Photomicrograph of a urine filtration membrane, 4× objective.
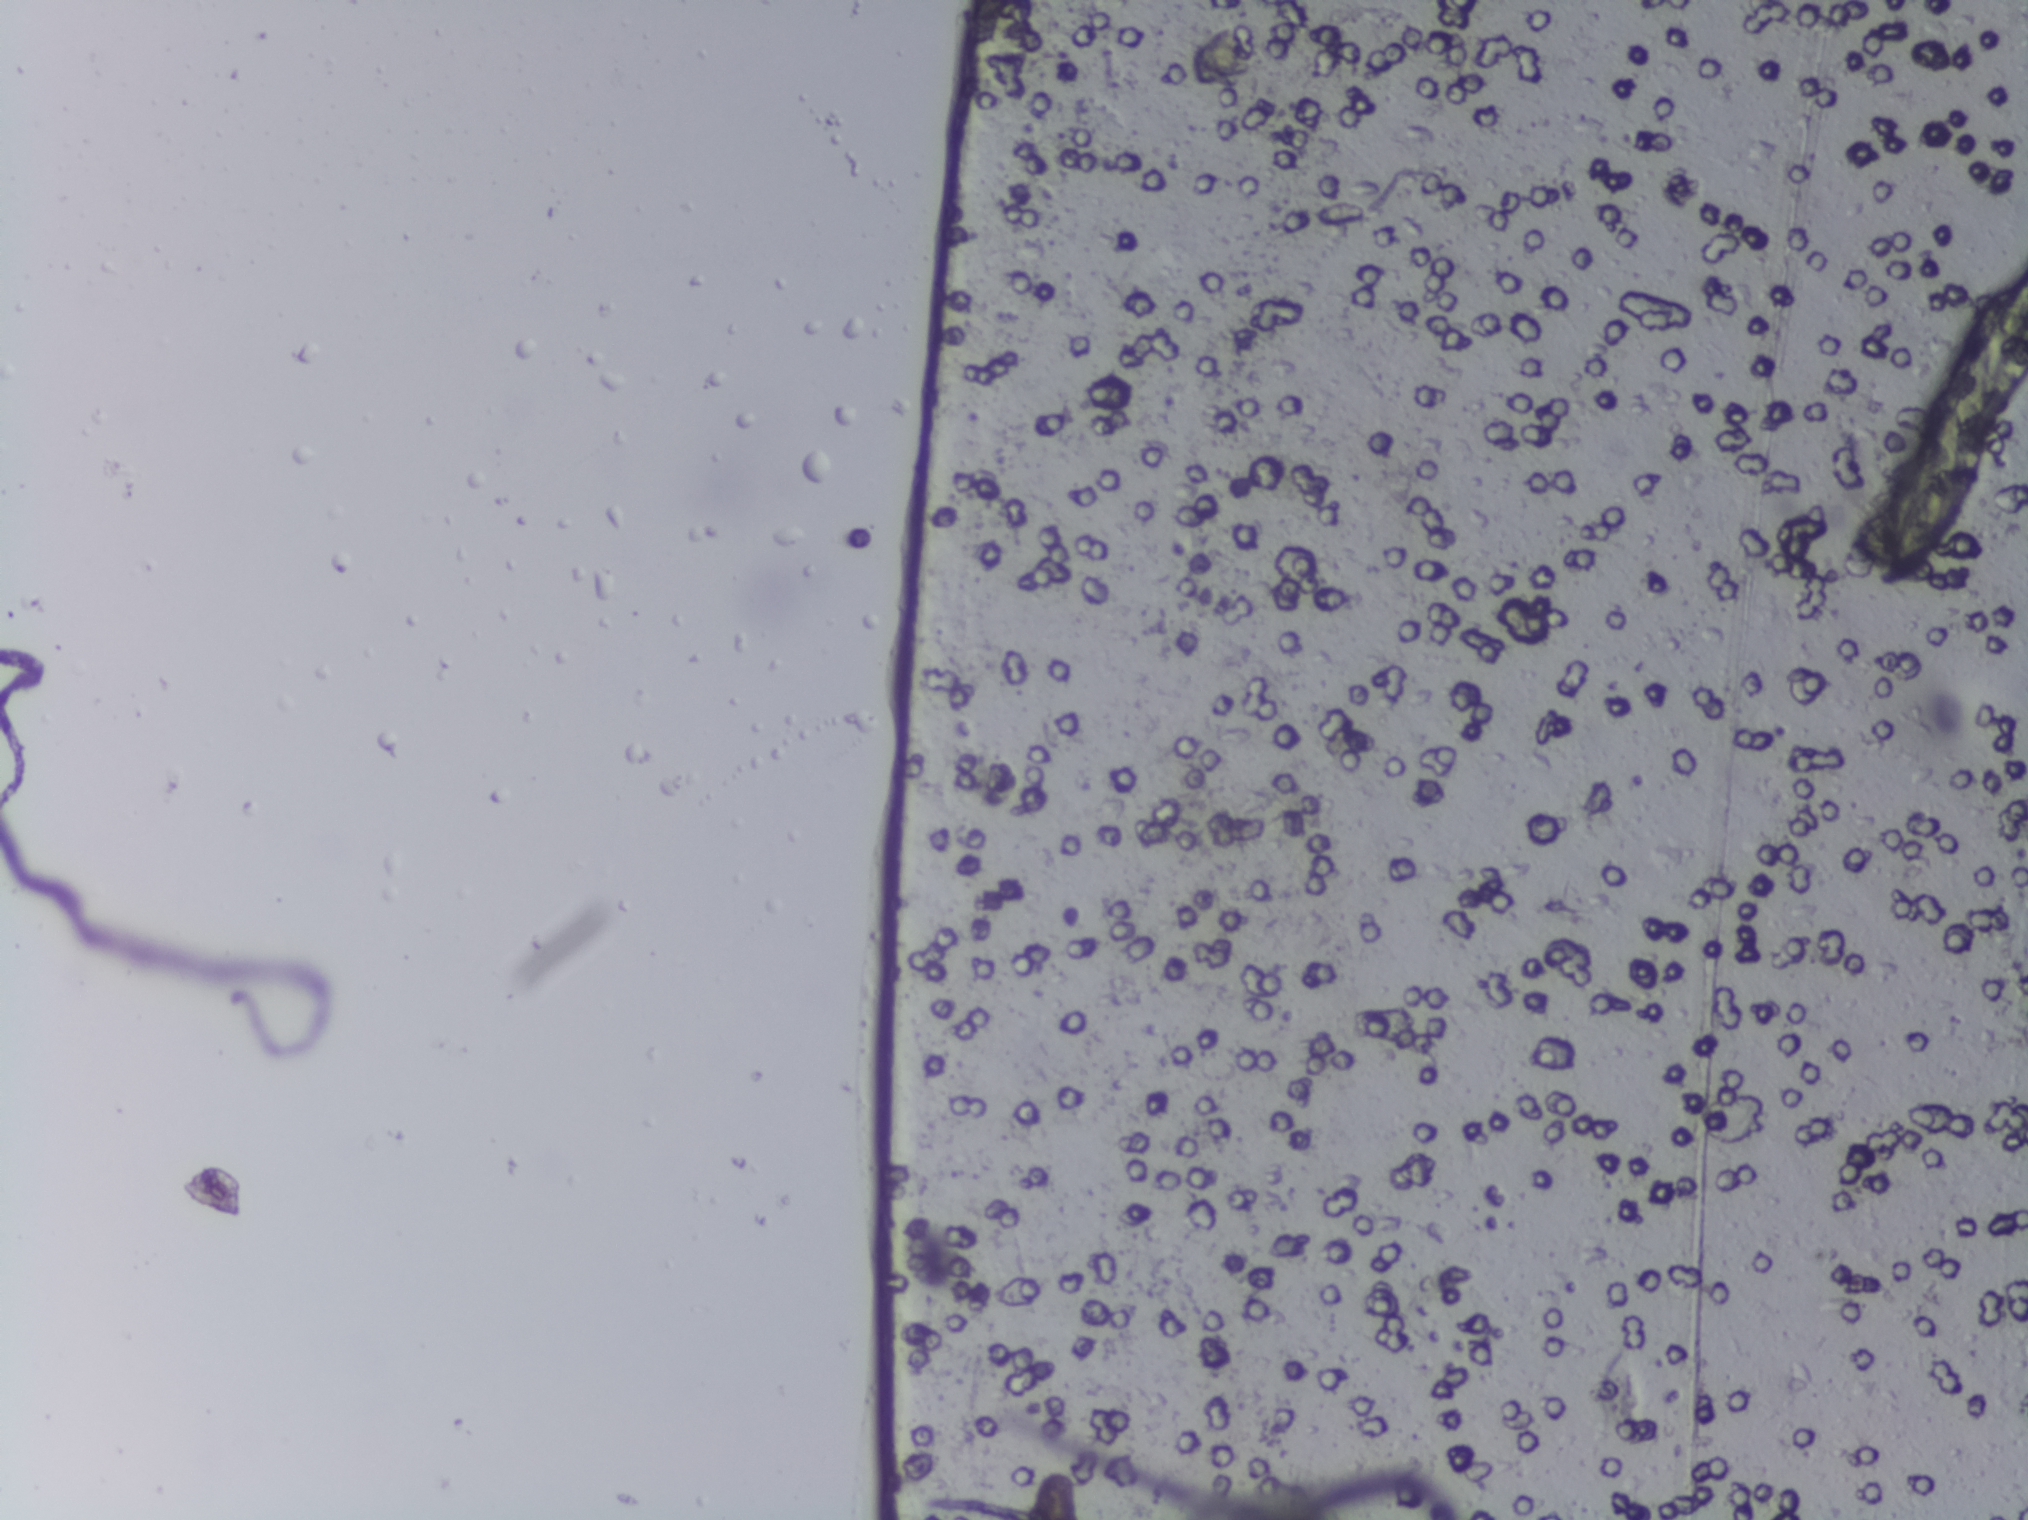
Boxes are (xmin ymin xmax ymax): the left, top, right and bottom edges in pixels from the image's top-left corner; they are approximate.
Schistosoma eggs: none outlined.